Urine filtration membrane under a 4× objective, photographed by an automated digital microscope.
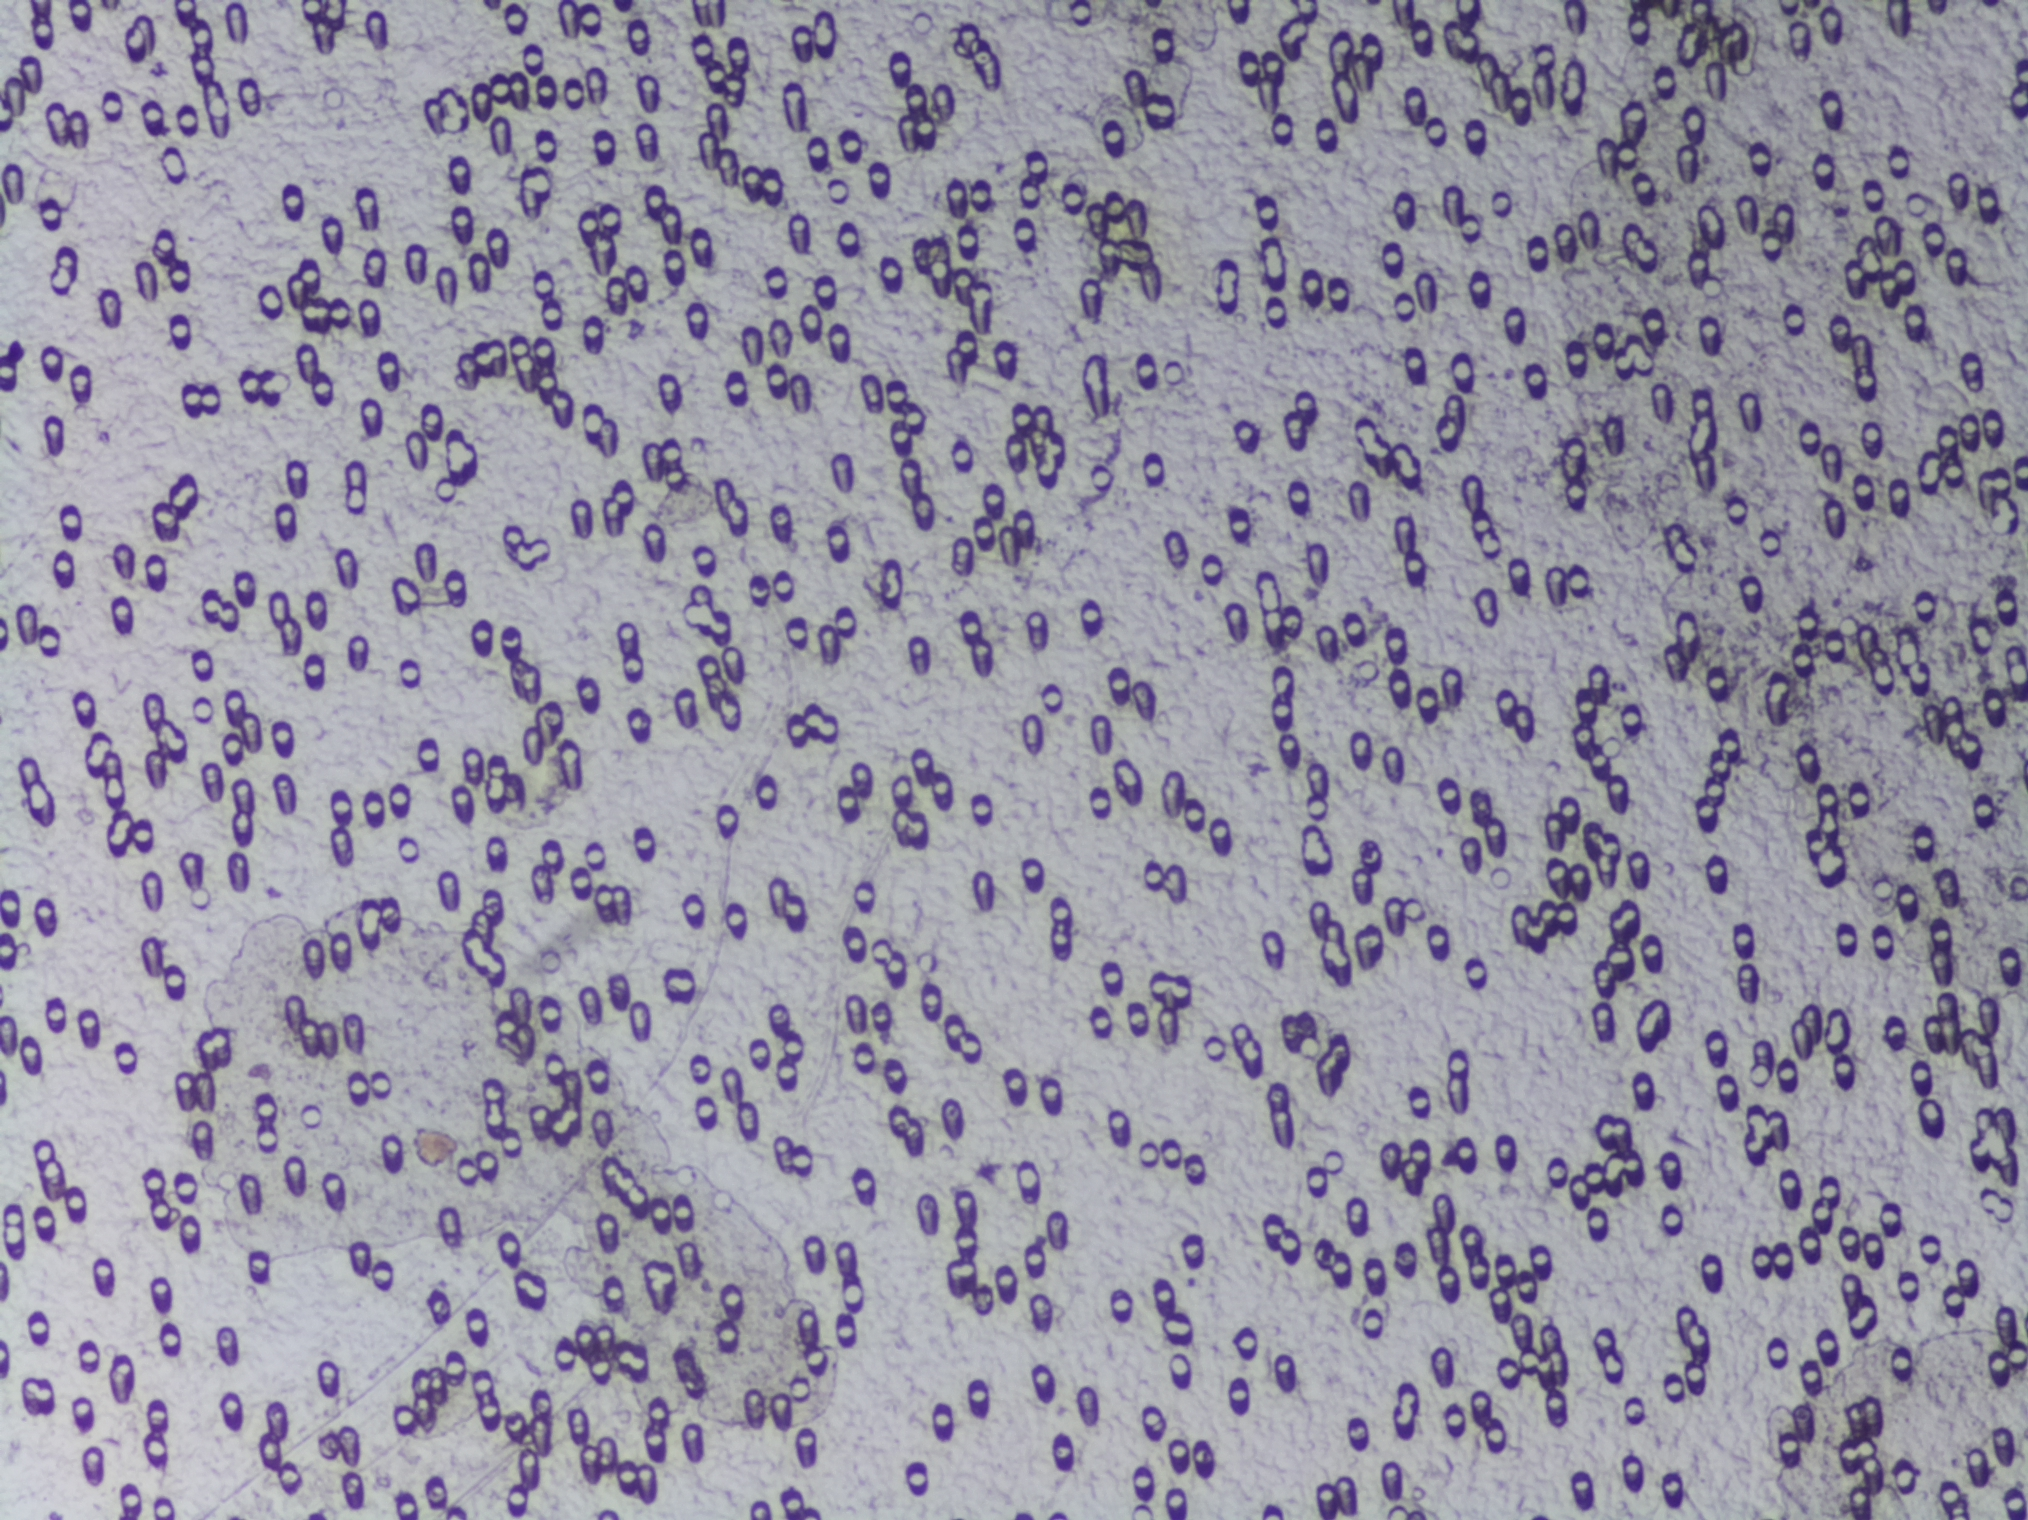
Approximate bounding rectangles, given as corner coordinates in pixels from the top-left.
The expert annotation outlines no Schistosoma egg in this image.